Photomicrograph of a urine filtration membrane, 4× objective. Field of view: about 1.5 mm wide and 1.1 mm high.
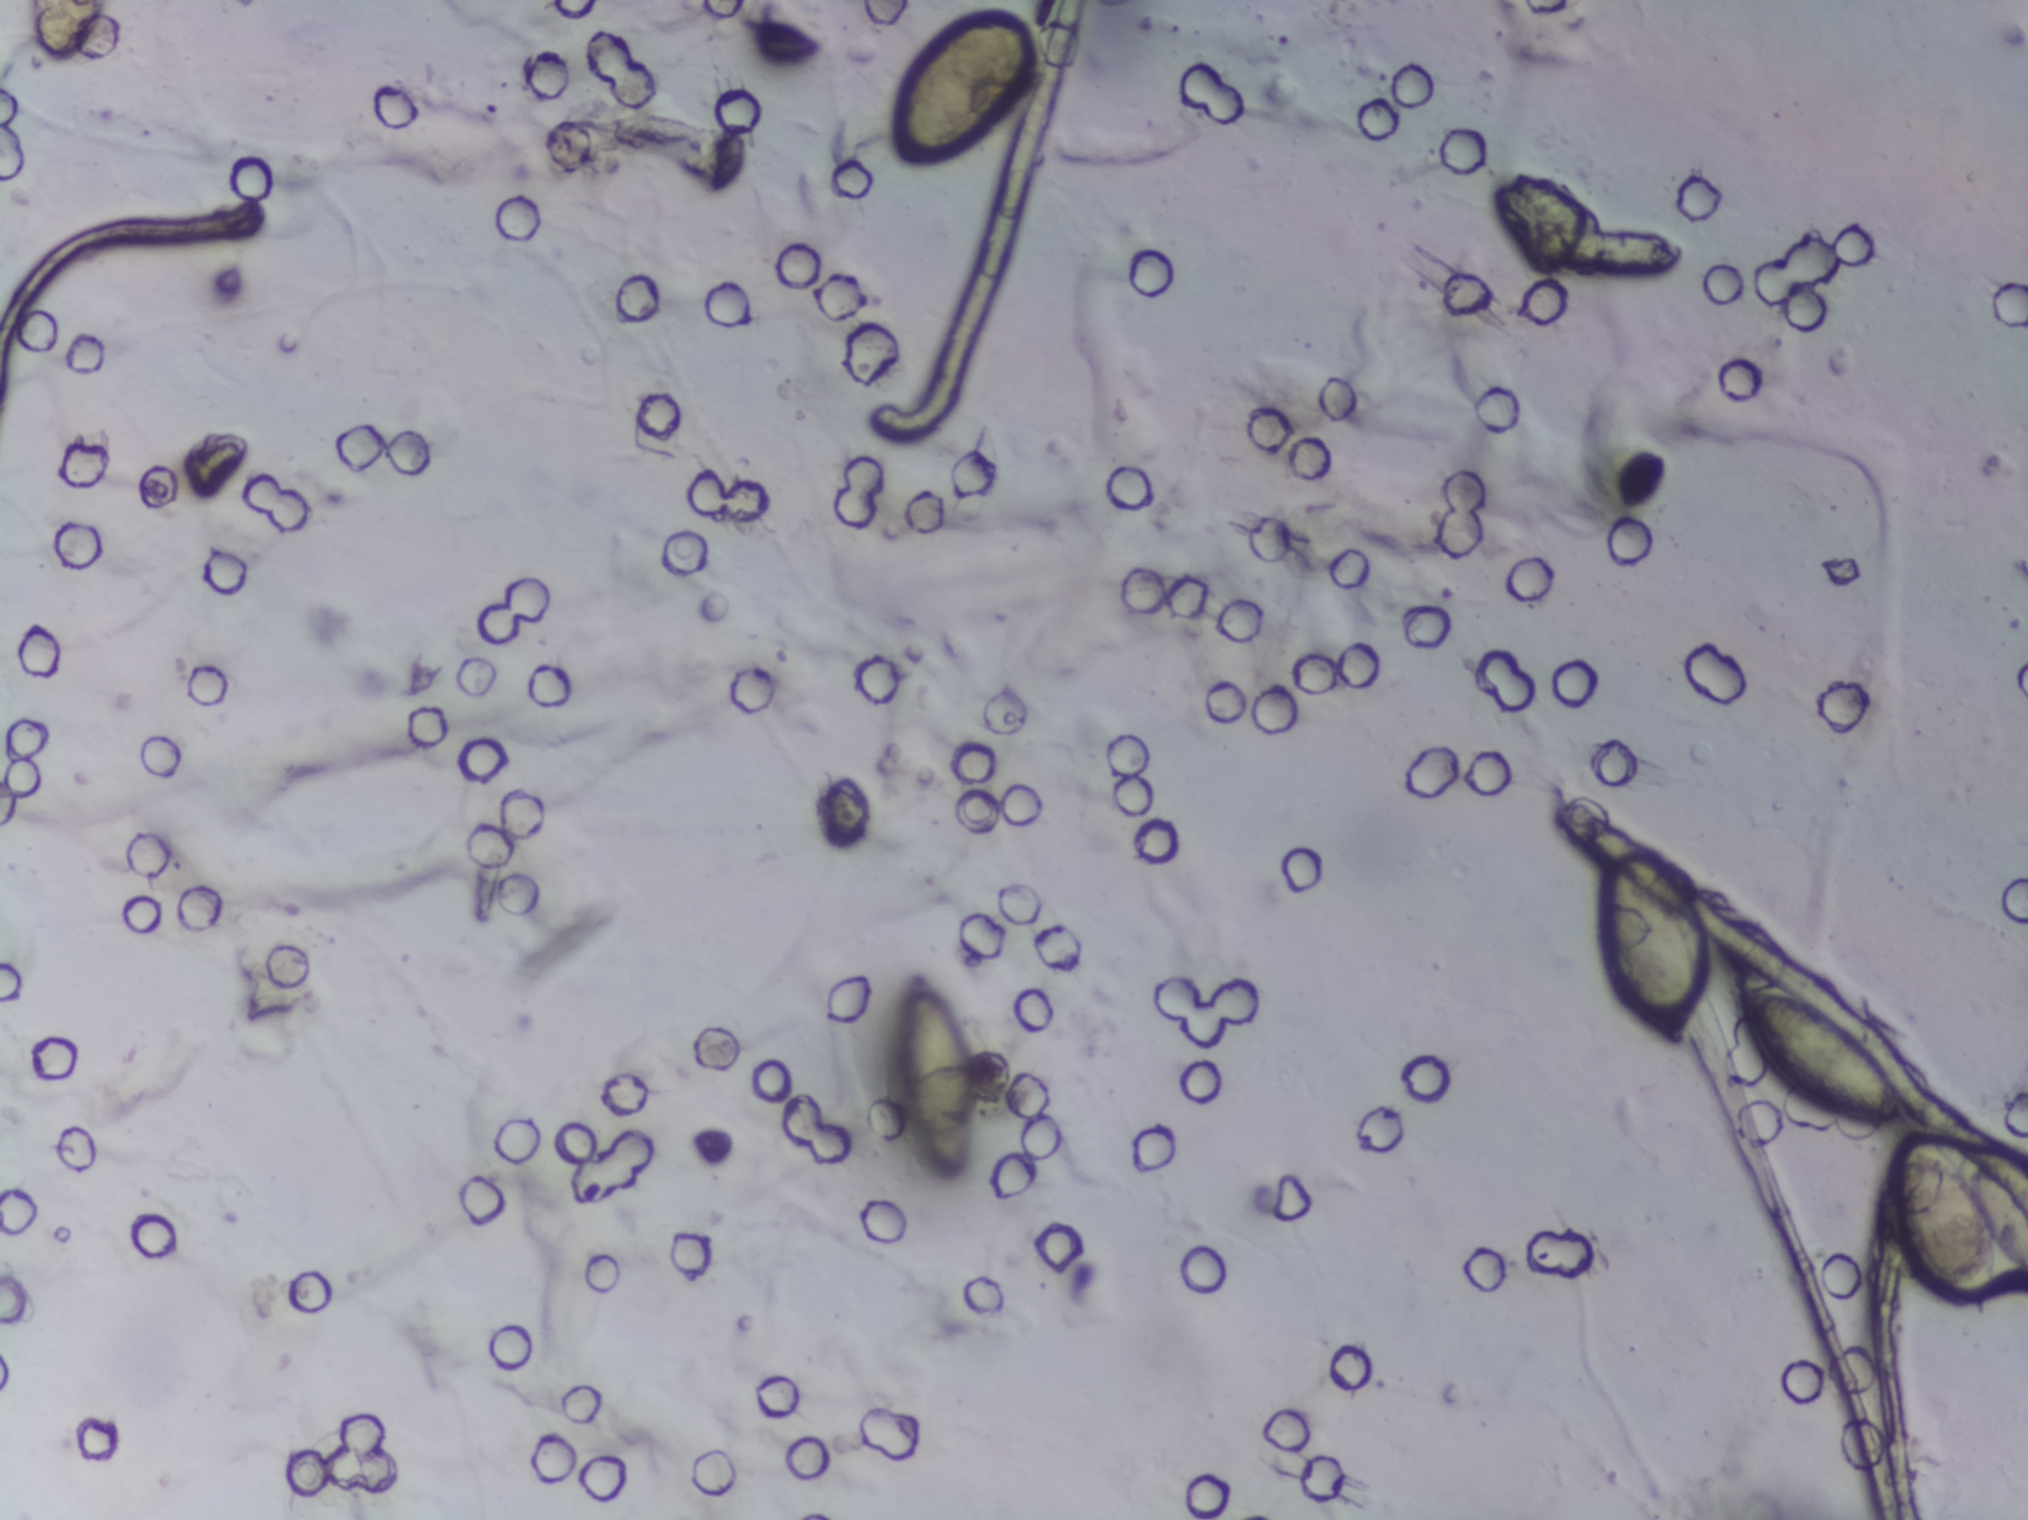
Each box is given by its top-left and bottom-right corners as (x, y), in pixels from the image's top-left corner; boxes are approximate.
Schistosoma eggs, outlined areas: top-left (888, 966), bottom-right (979, 1188); top-left (894, 13), bottom-right (1033, 167); top-left (1596, 847), bottom-right (1708, 1055); top-left (1731, 982), bottom-right (1905, 1126); top-left (1894, 1129), bottom-right (2027, 1316) (reaching the right edge of the frame). Eggs that touch can end up inside the same outlined area. Any one outlined egg may, rarely, be S. mansoni rather than S. haematobium.